Urine filter membrane photographed through a 4× microscope objective. The image covers about 1.5 × 1.1 mm of the membrane.
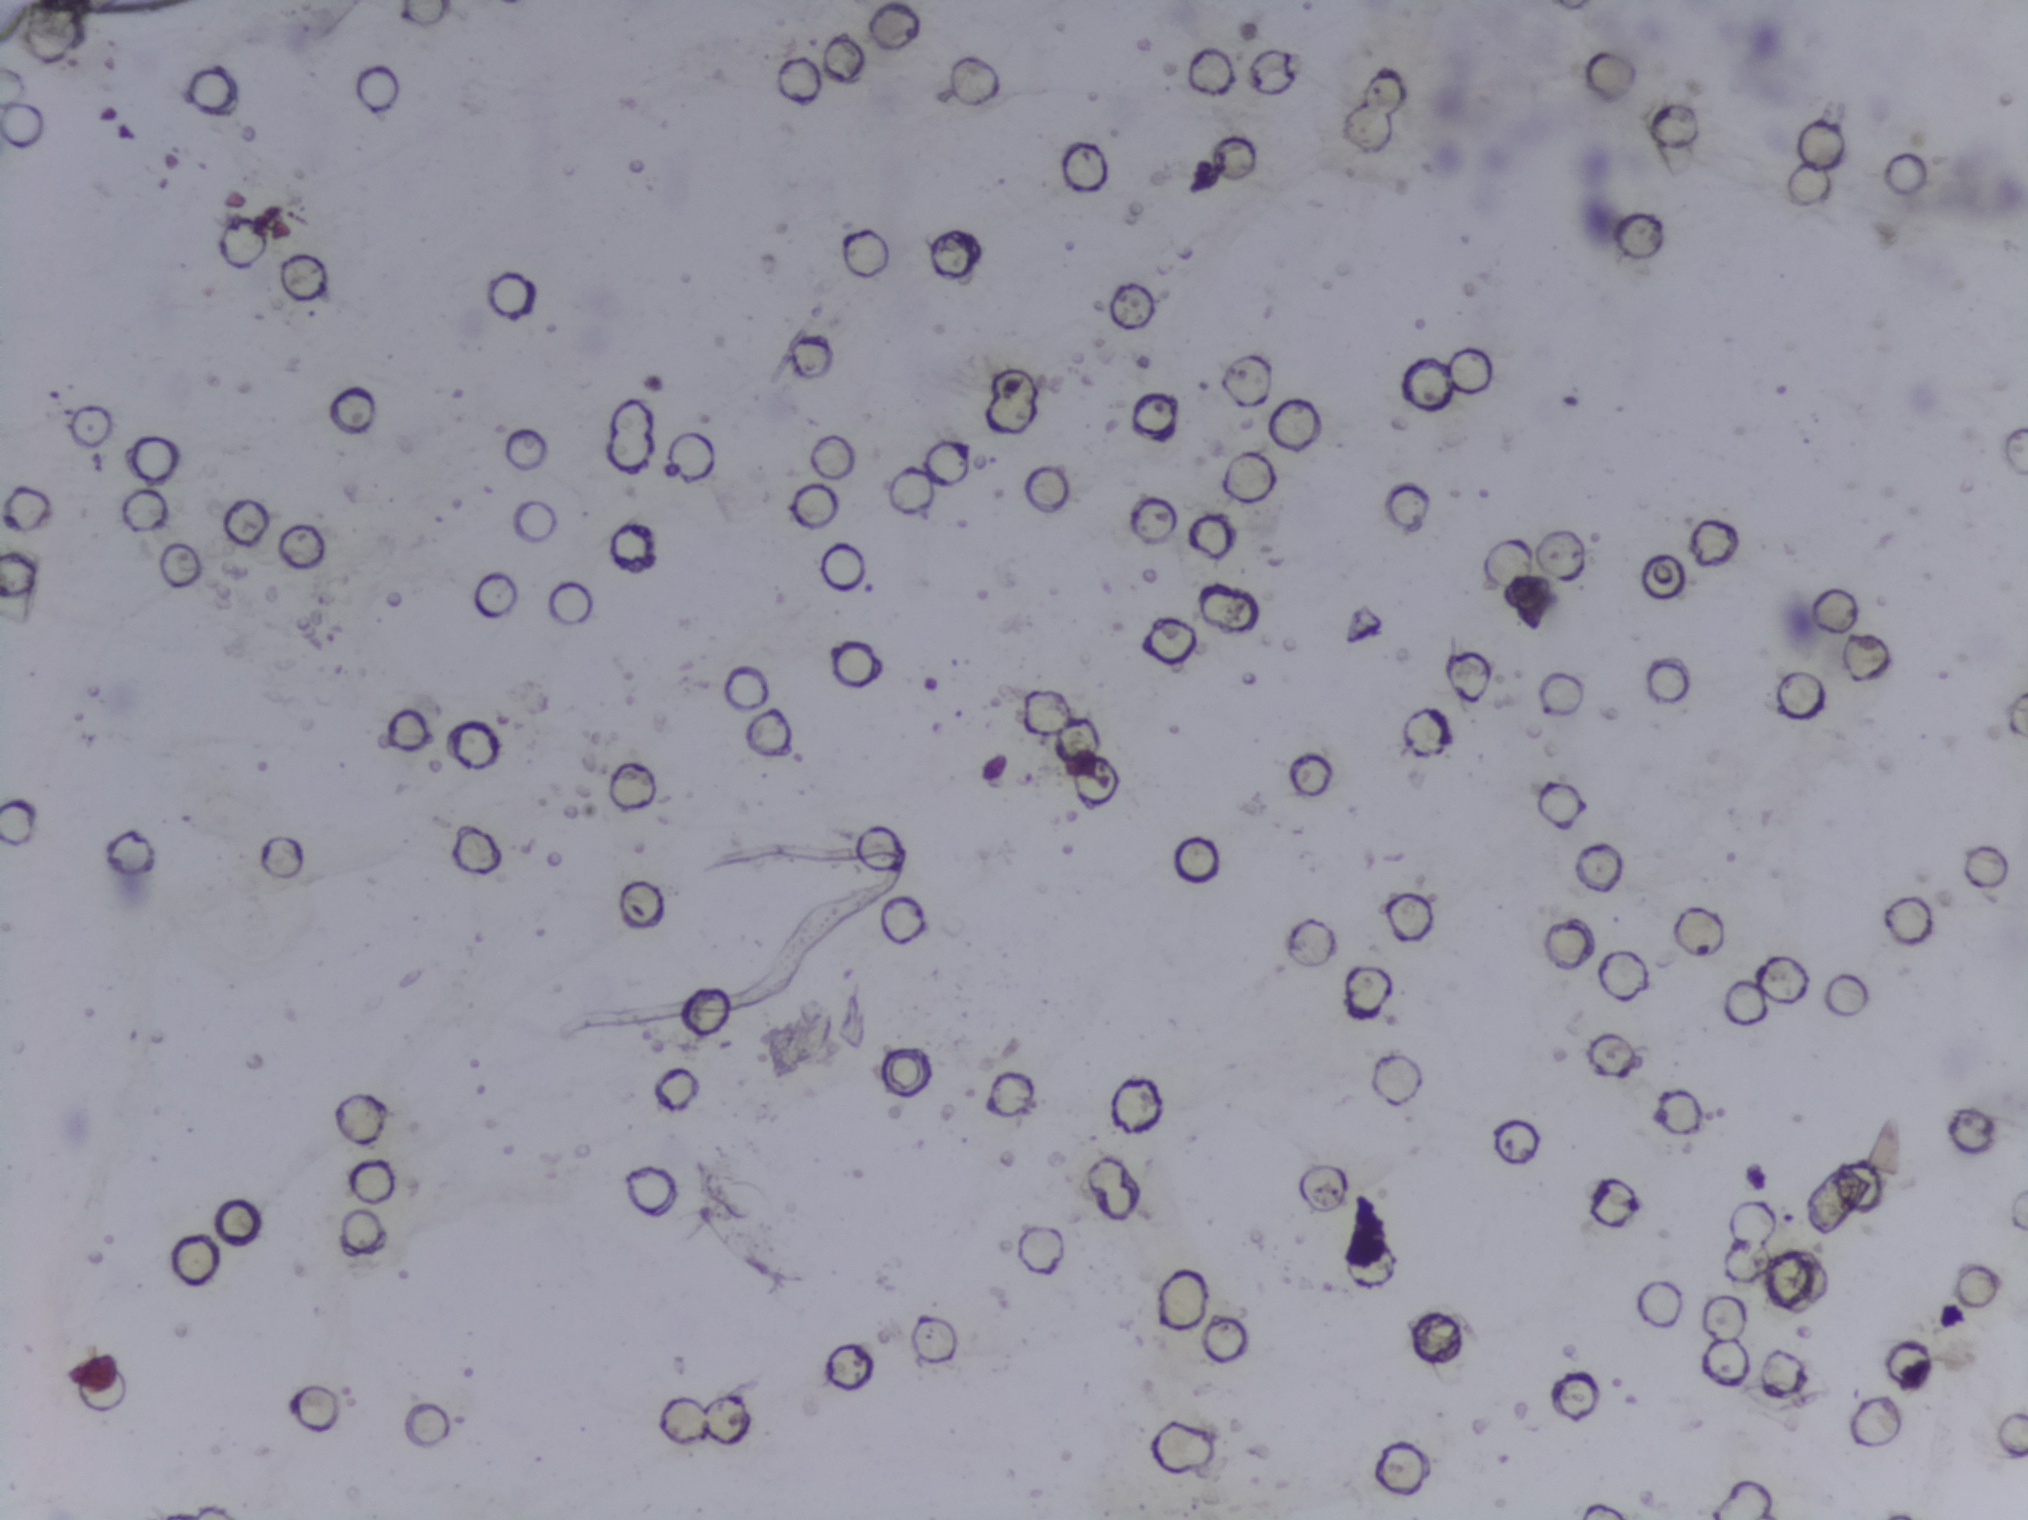
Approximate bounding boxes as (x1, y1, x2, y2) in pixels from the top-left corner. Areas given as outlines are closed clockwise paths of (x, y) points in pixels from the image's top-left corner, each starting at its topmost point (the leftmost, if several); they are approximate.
Schistosoma eggs: none outlined.